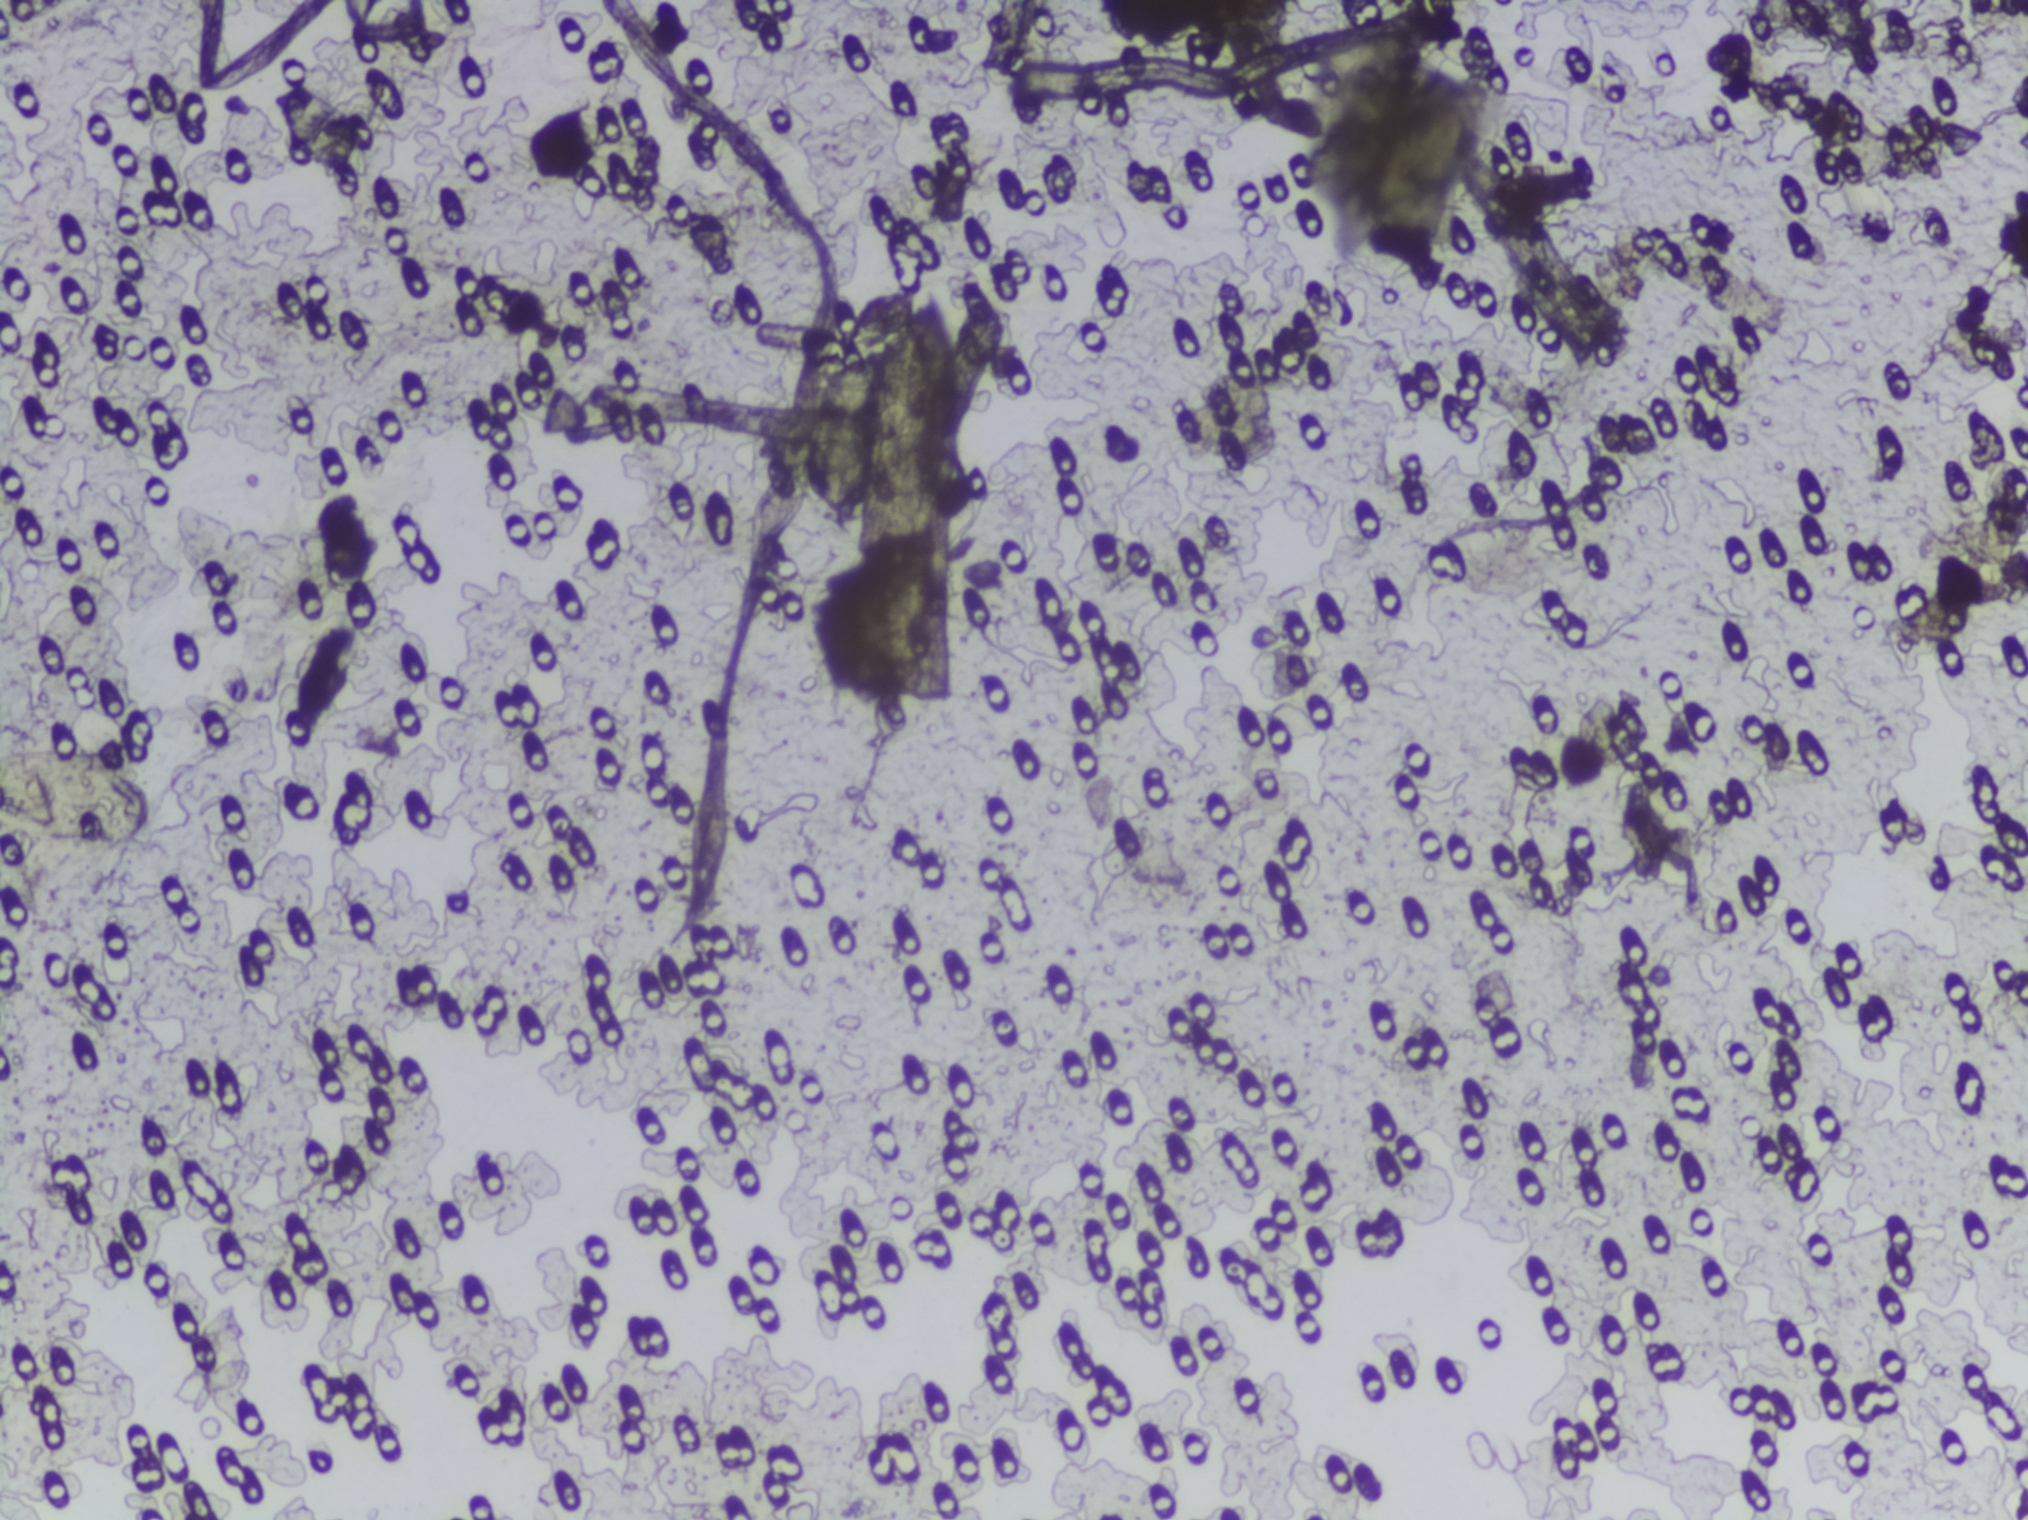
Urine filter membrane photographed through a 4× microscope objective. The image covers about 1.5 × 1.1 mm of the membrane.
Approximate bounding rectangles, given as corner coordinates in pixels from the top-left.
Two areas of this image are outlined as Schistosoma eggs, from left to right: (x1=0, y1=744, x2=158, y2=851) (reaching the left edge of the frame) and (x1=774, y1=336, x2=891, y2=519). A single outlined area may contain several eggs.